One field of view of a urine filter membrane, 4× objective, 2028 × 1520 pixels. The field of view is about 1.5 mm × 1.1 mm.
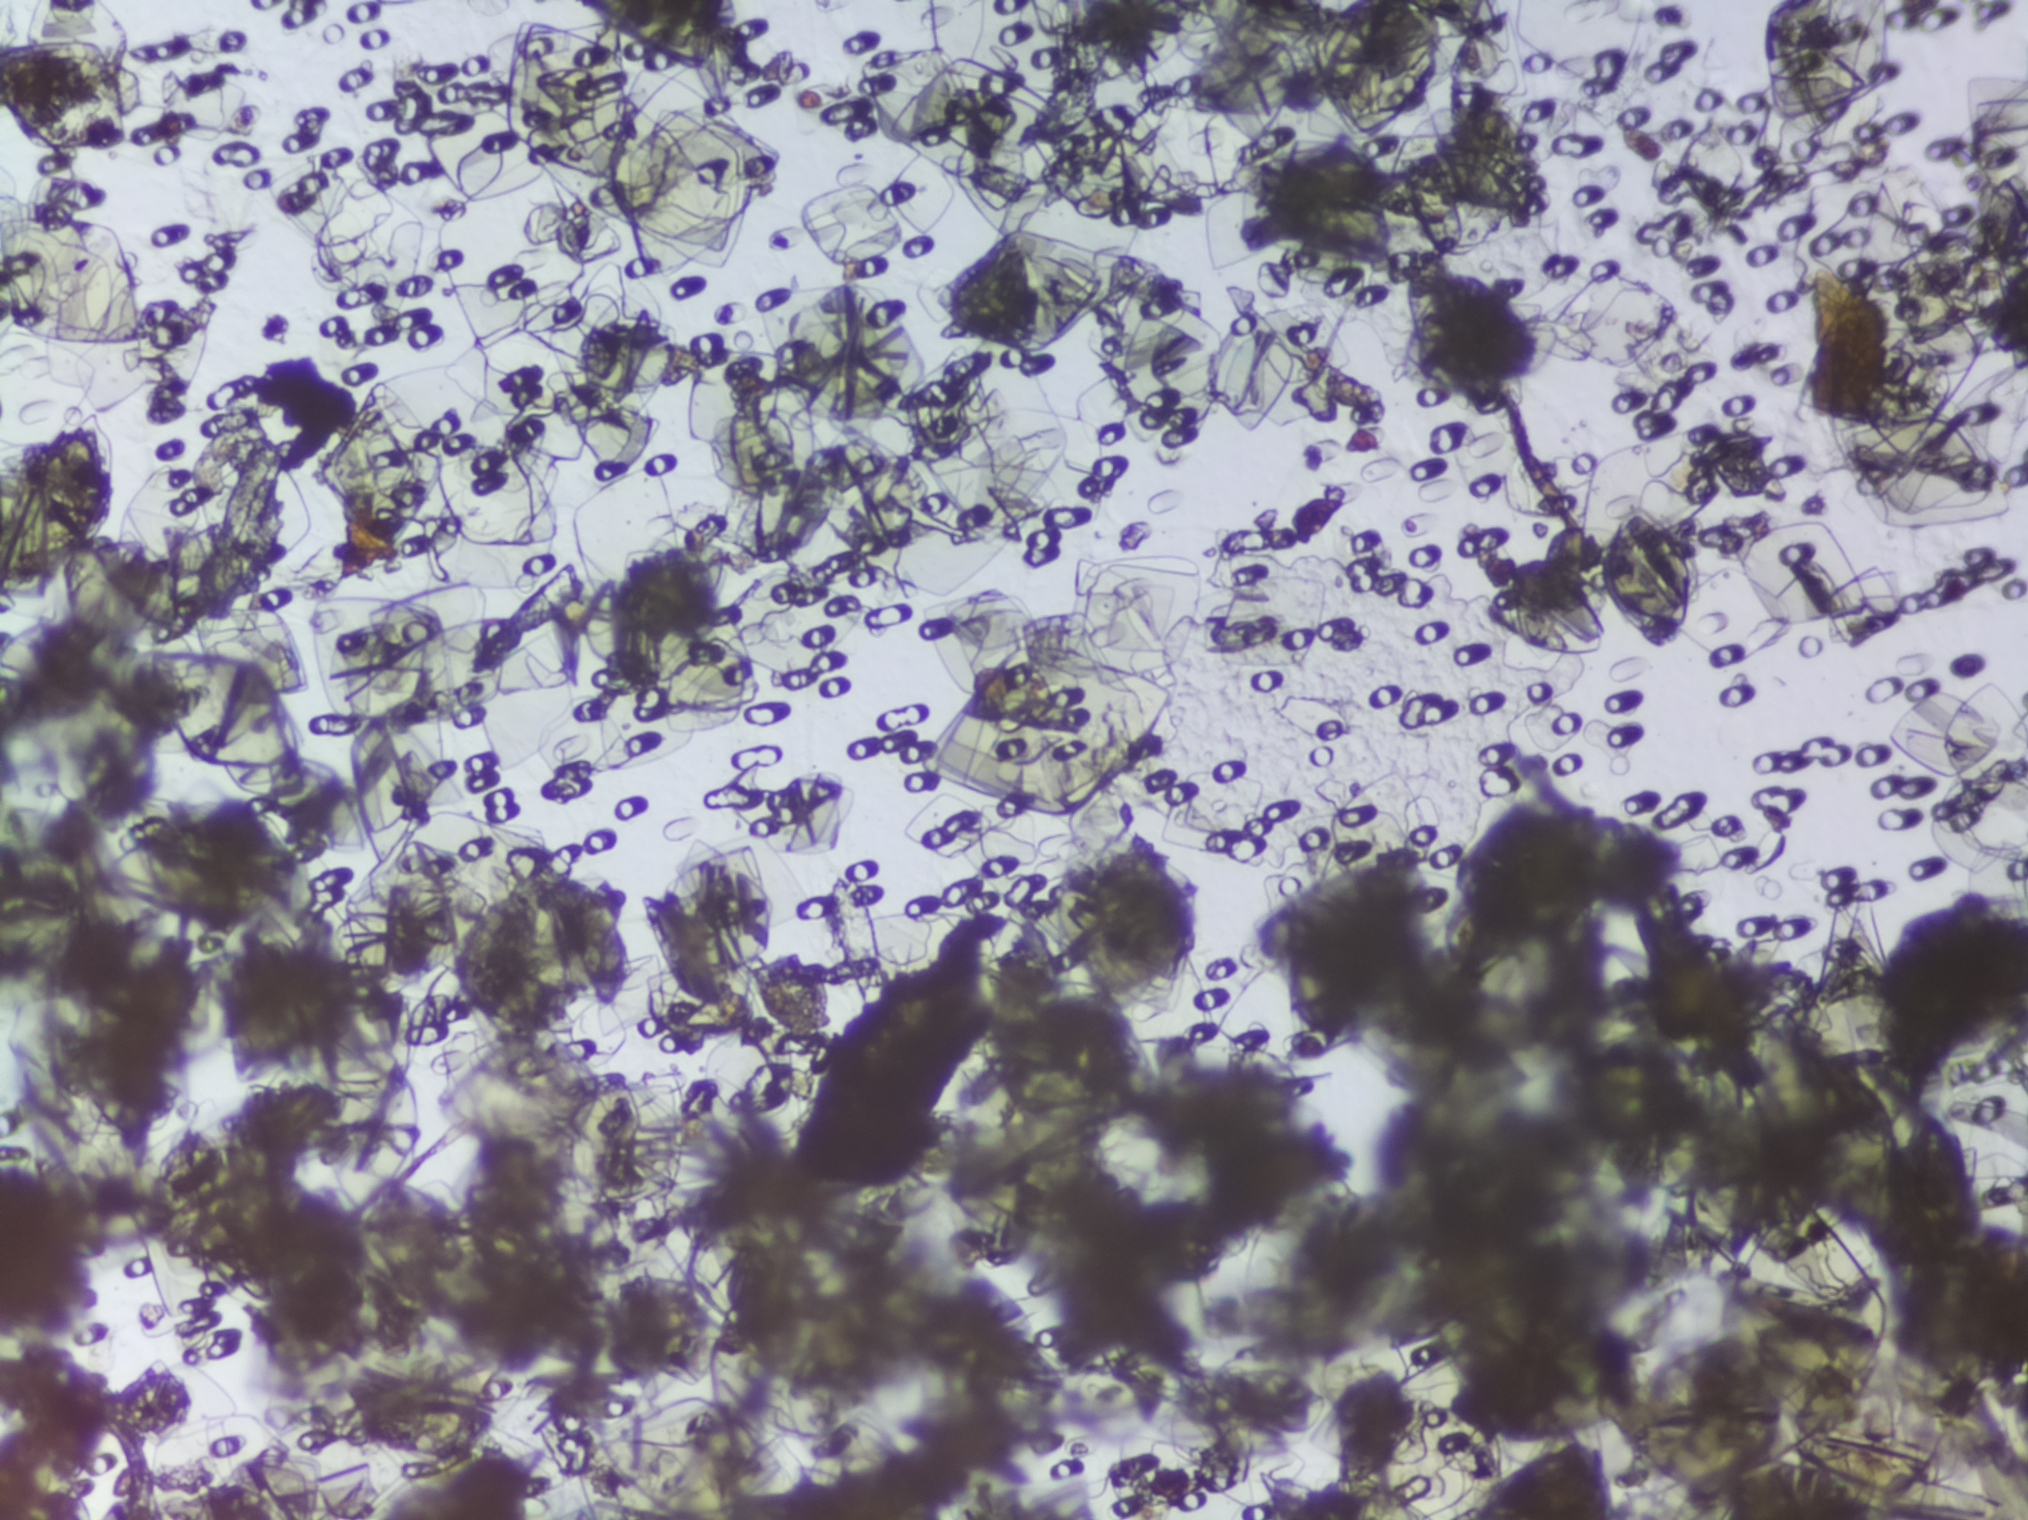
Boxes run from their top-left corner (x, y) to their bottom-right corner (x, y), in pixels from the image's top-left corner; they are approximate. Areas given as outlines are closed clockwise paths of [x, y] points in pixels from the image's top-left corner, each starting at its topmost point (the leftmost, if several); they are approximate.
No area of this image was outlined as a Schistosoma egg.